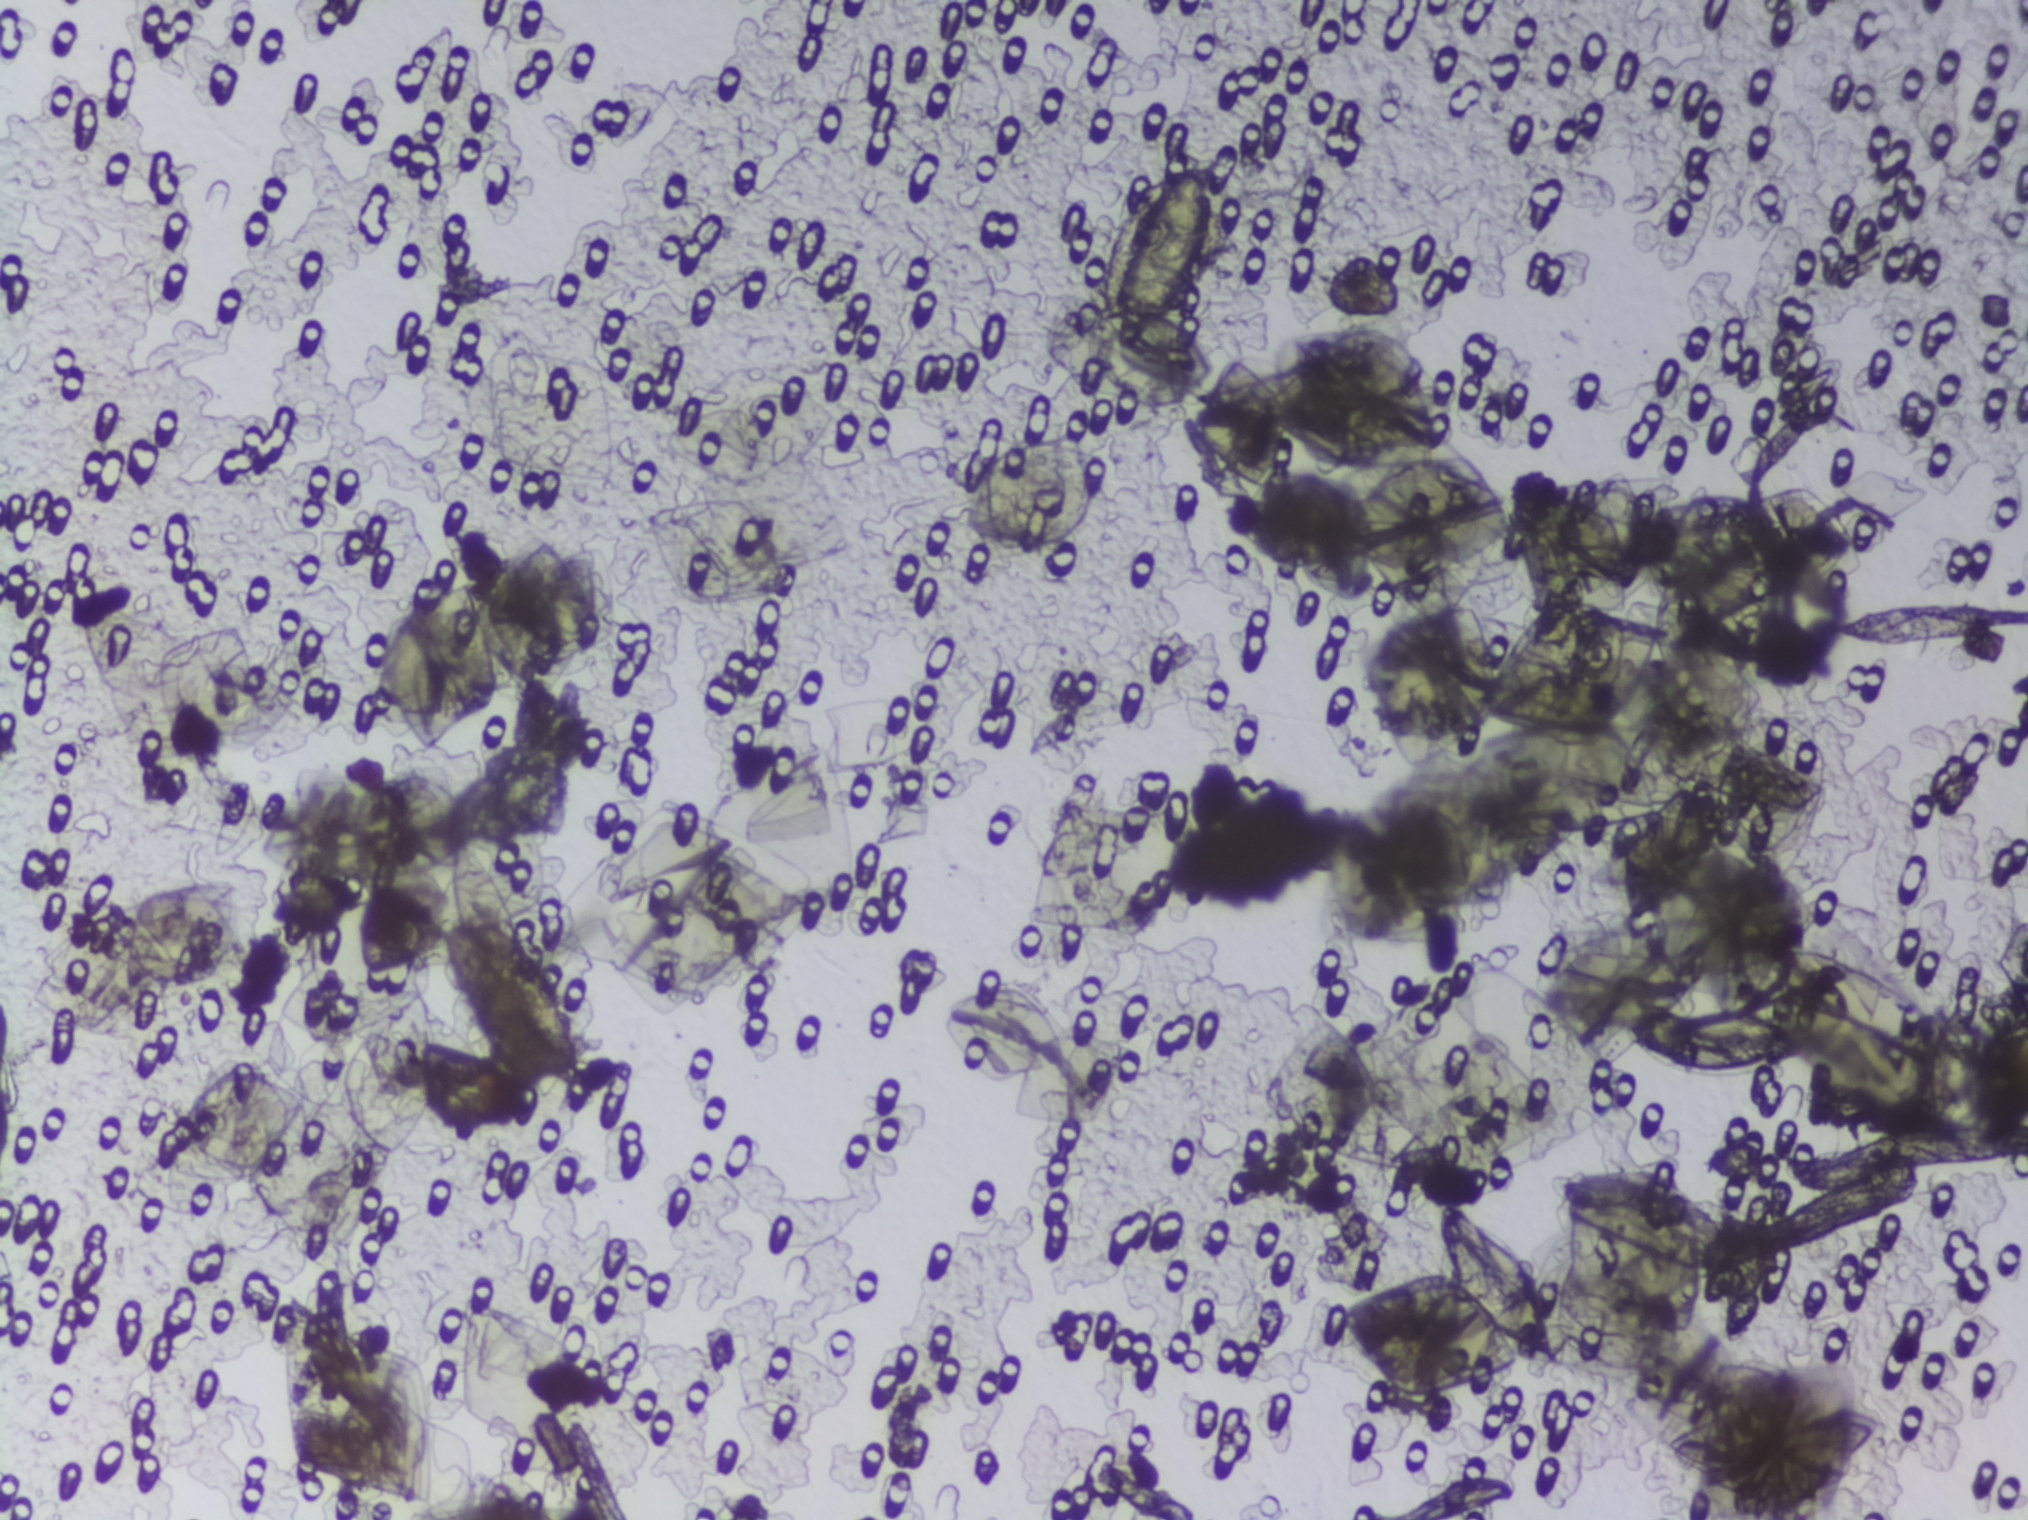
One field of view of a urine filter membrane, 4× objective, 2028 × 1520 pixels.
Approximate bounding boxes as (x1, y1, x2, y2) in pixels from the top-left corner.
The expert annotation outlines Schistosoma eggs at (439, 918, 597, 1090); (1101, 166, 1217, 352); (1621, 1000, 1796, 1074) (left to right). Marked pixels, not the boxes around them: about 1.3% of the image. An outlined area can hold more than one egg. Any one outlined egg may, rarely, be S. mansoni rather than S. haematobium.